Urine filter membrane photographed through a 4× microscope objective.
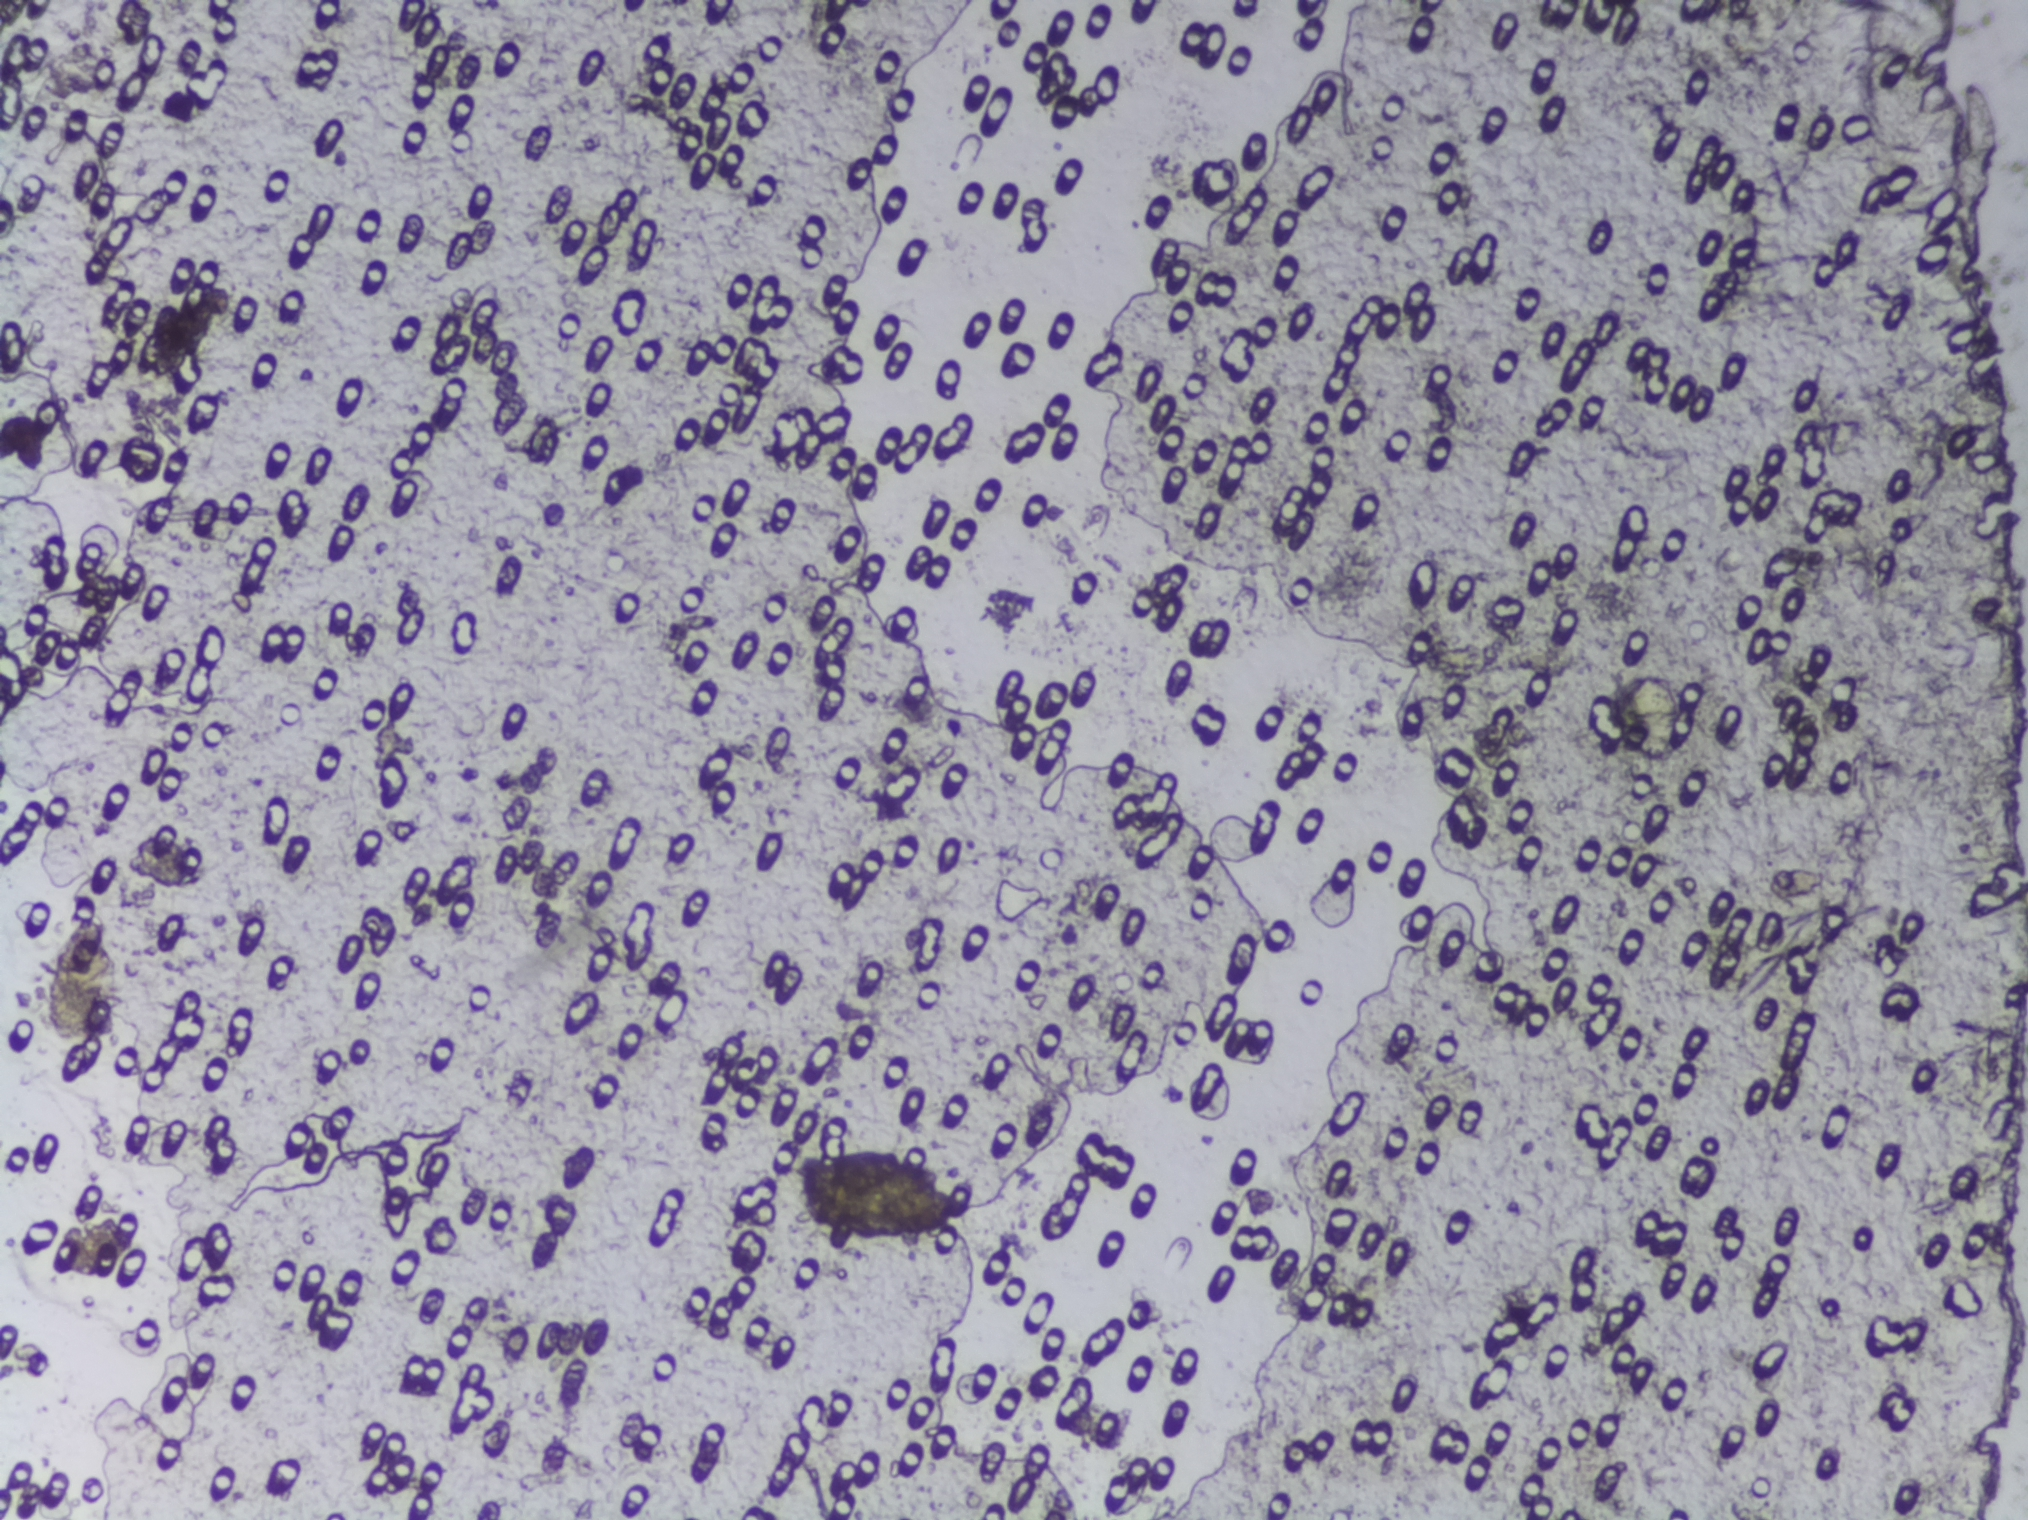
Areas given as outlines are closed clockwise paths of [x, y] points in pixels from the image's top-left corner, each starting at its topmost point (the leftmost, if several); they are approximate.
The expert annotation outlines no Schistosoma egg in this image.